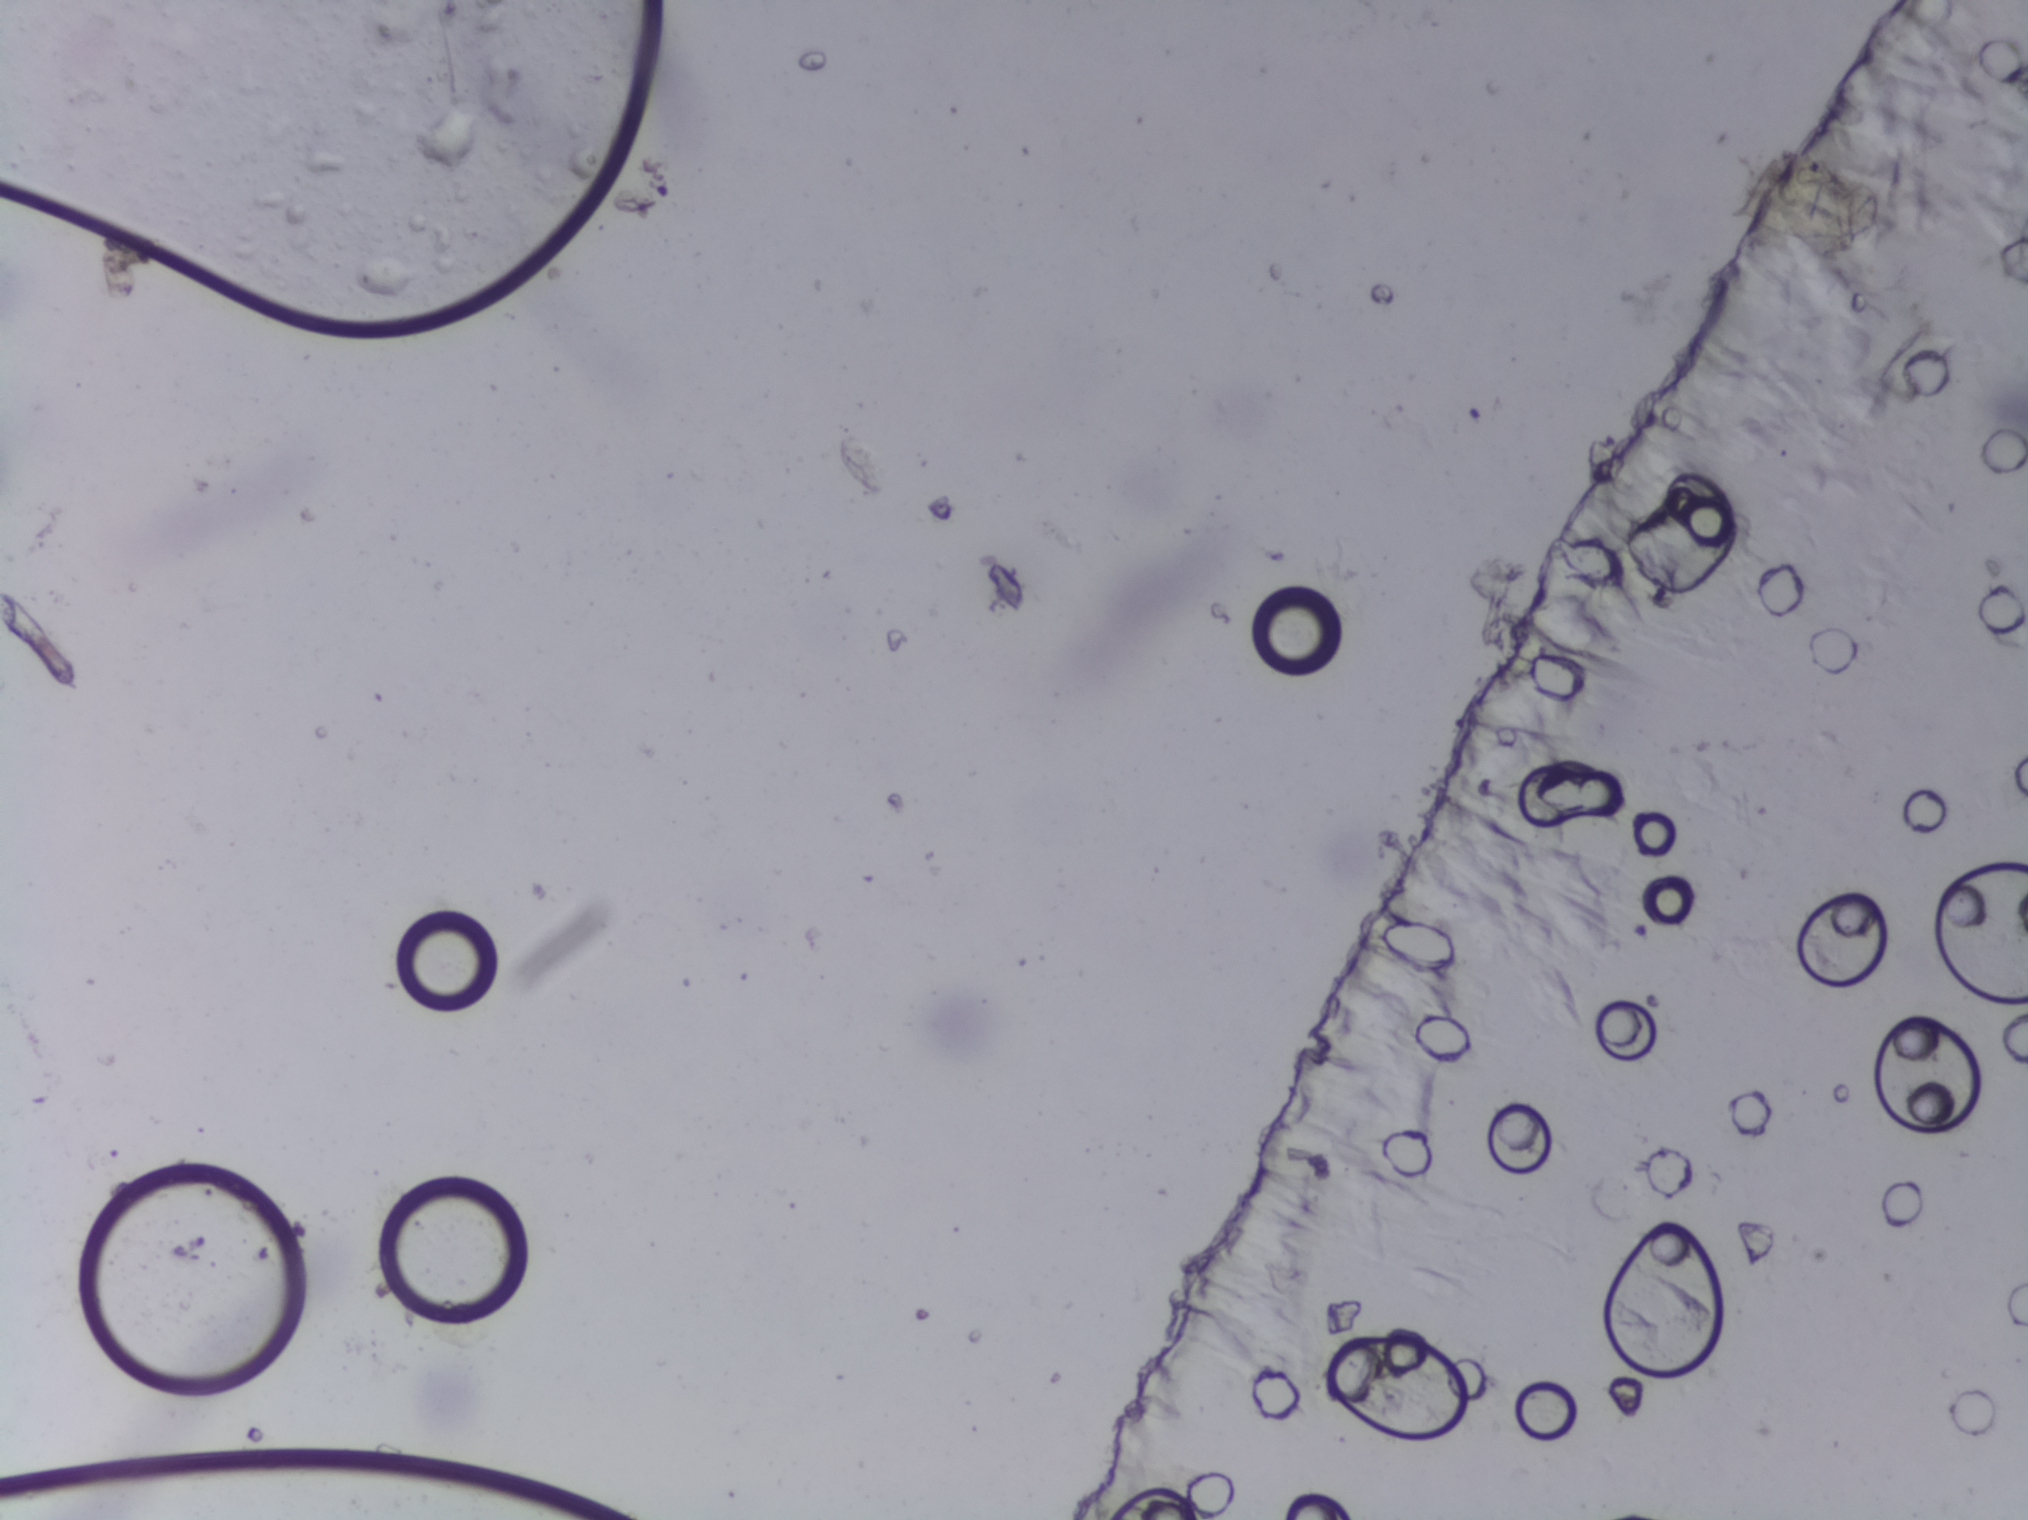
Microscope photograph (4× objective) of a membrane that a urine sample was filtered through.
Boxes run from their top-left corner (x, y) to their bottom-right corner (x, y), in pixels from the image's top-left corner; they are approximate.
No Schistosoma egg is outlined in this image's expert annotation.